Photomicrograph of a urine filtration membrane, 4× objective.
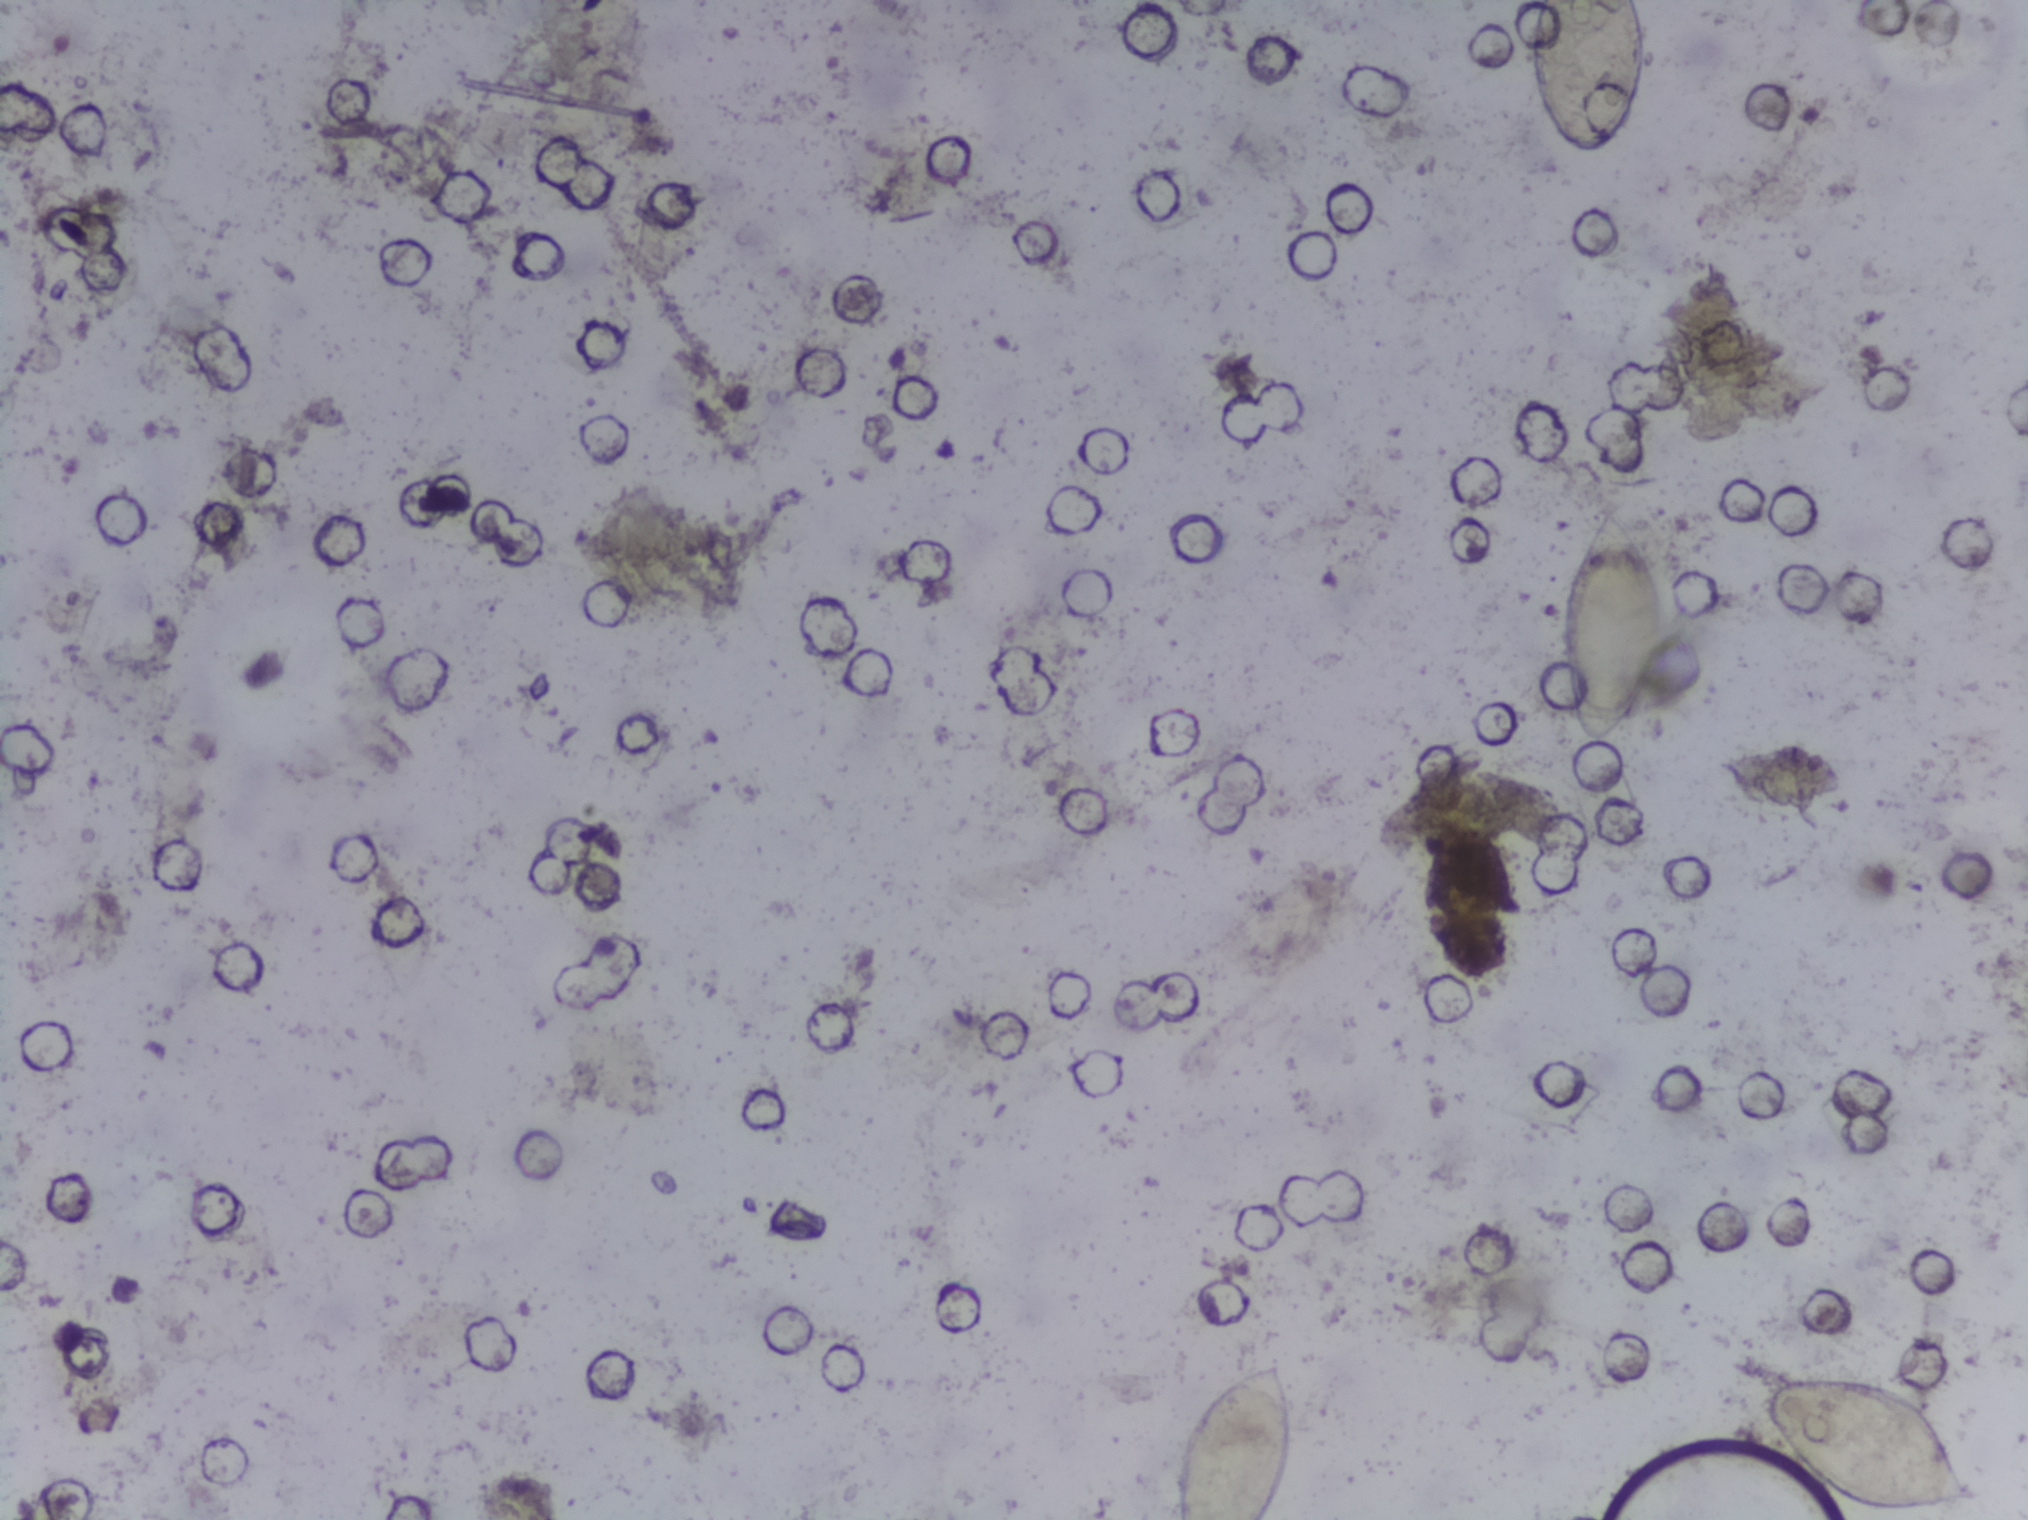
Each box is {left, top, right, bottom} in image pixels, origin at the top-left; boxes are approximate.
Schistosoma eggs are outlined in four areas of this image, listed from left to right: {1171, 1357, 1298, 1519} (reaching the bottom edge of the frame); {1526, 0, 1649, 159} (reaching the top edge of the frame); {1556, 504, 1671, 753}; {1750, 1374, 1984, 1516}. A single outlined area may contain several eggs.